Microscope photograph (4× objective) of a membrane that a urine sample was filtered through. Field of view: about 1.5 mm wide and 1.1 mm high.
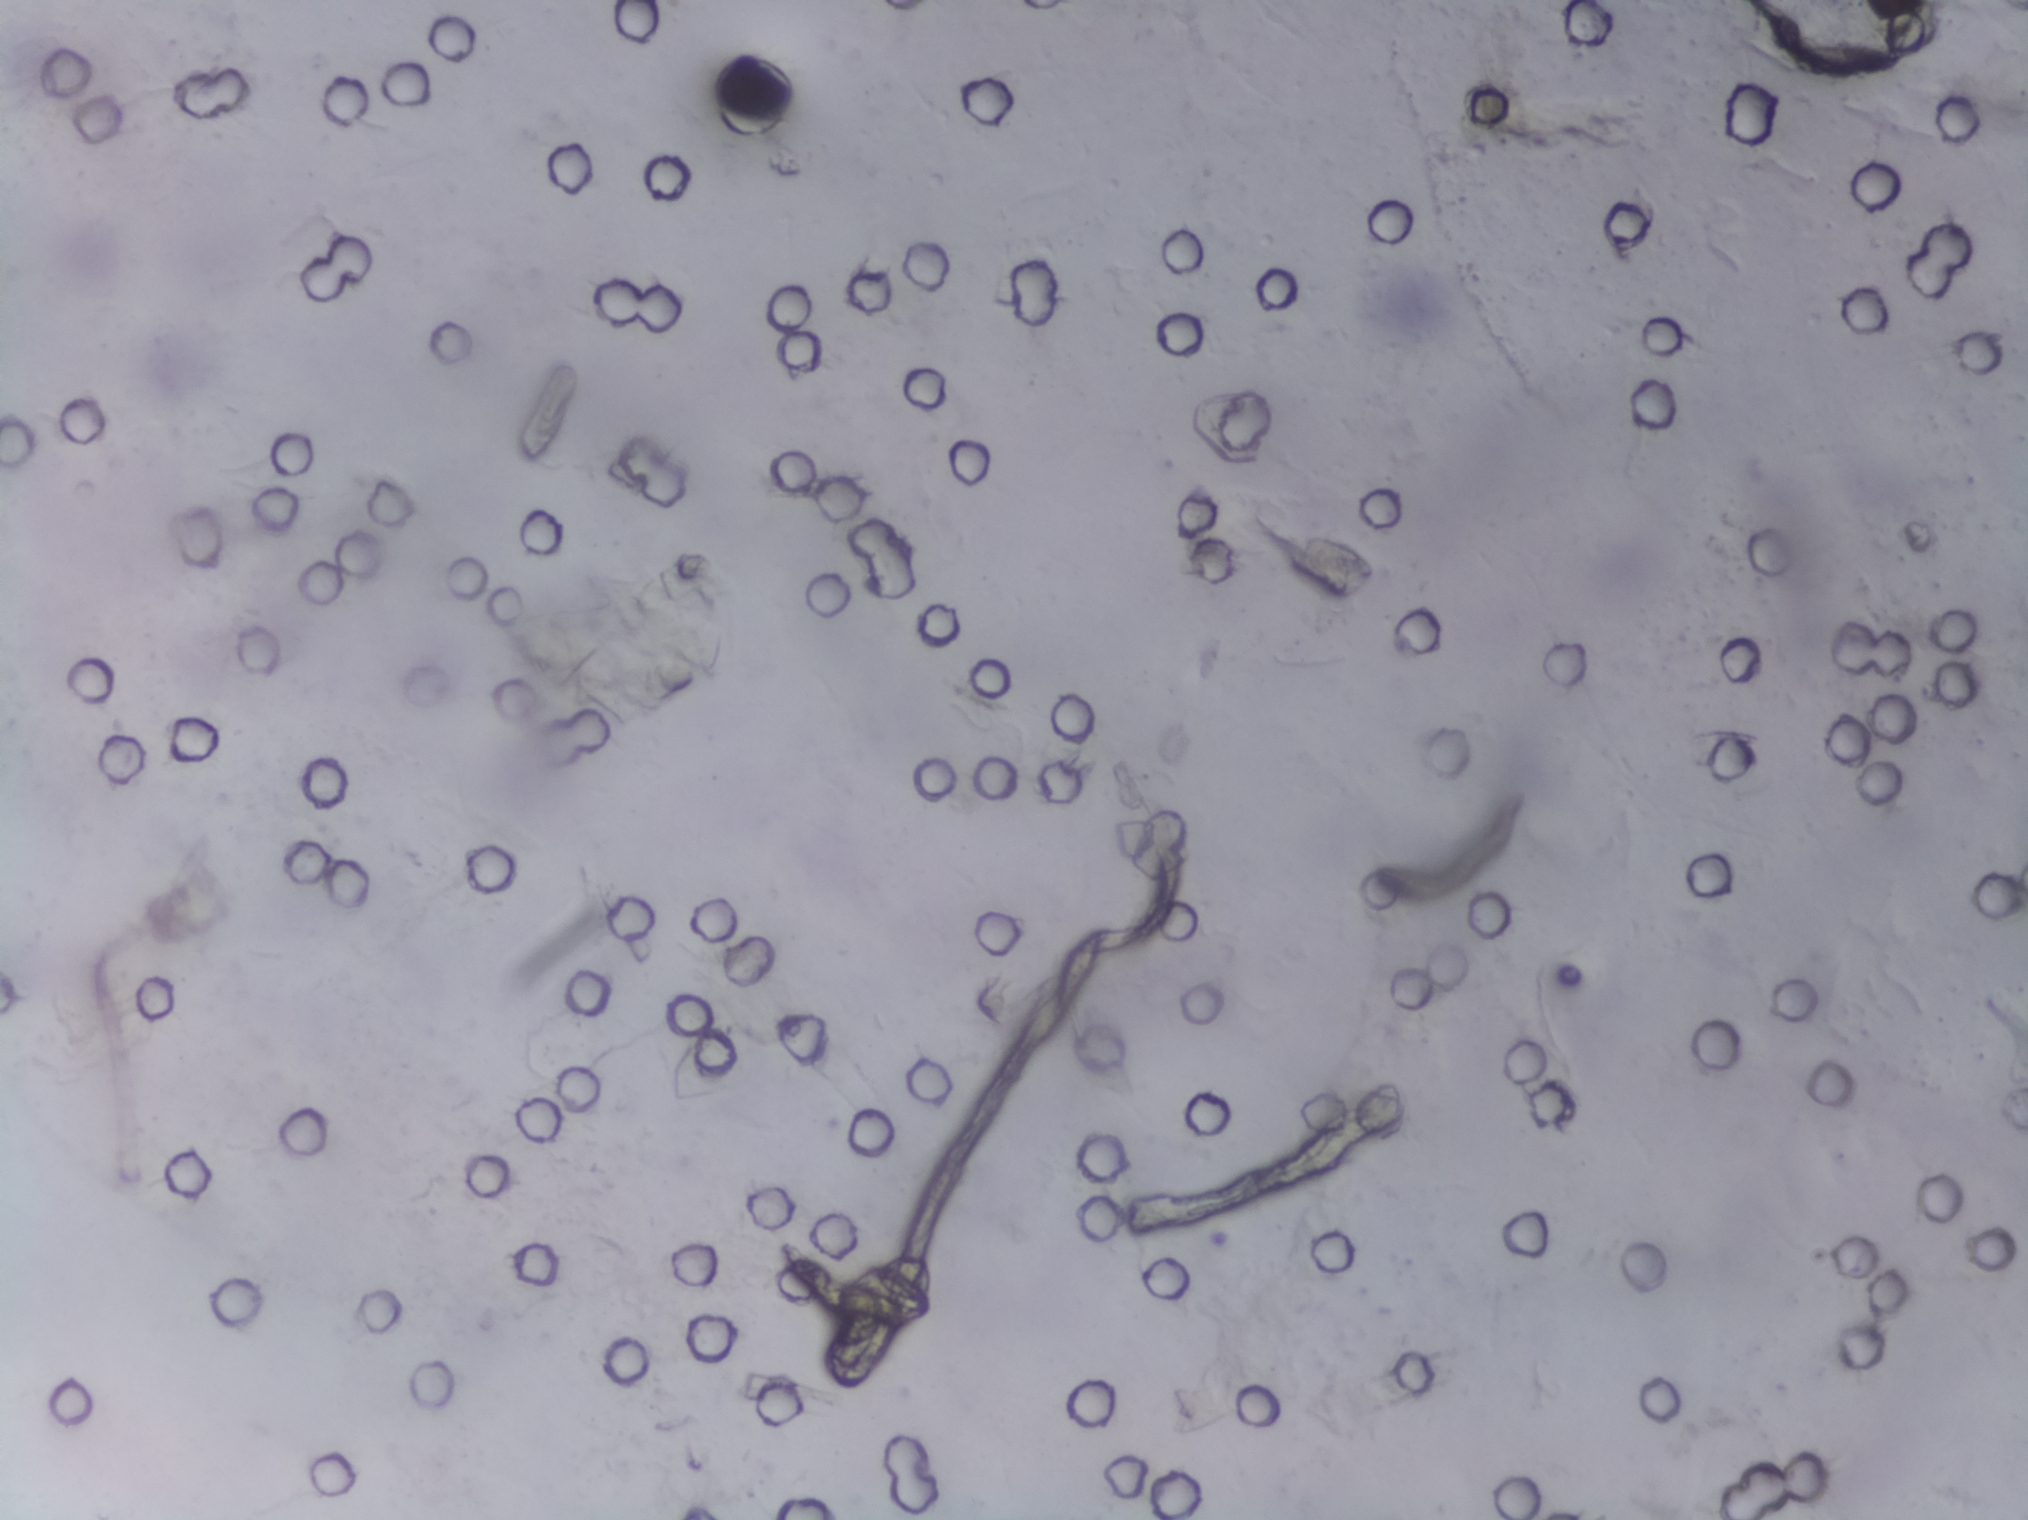
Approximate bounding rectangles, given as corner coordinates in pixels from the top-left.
Schistosoma eggs: none outlined.